Urine filtration membrane under a 4× objective, photographed by an automated digital microscope. The field of view is about 1.5 mm × 1.1 mm.
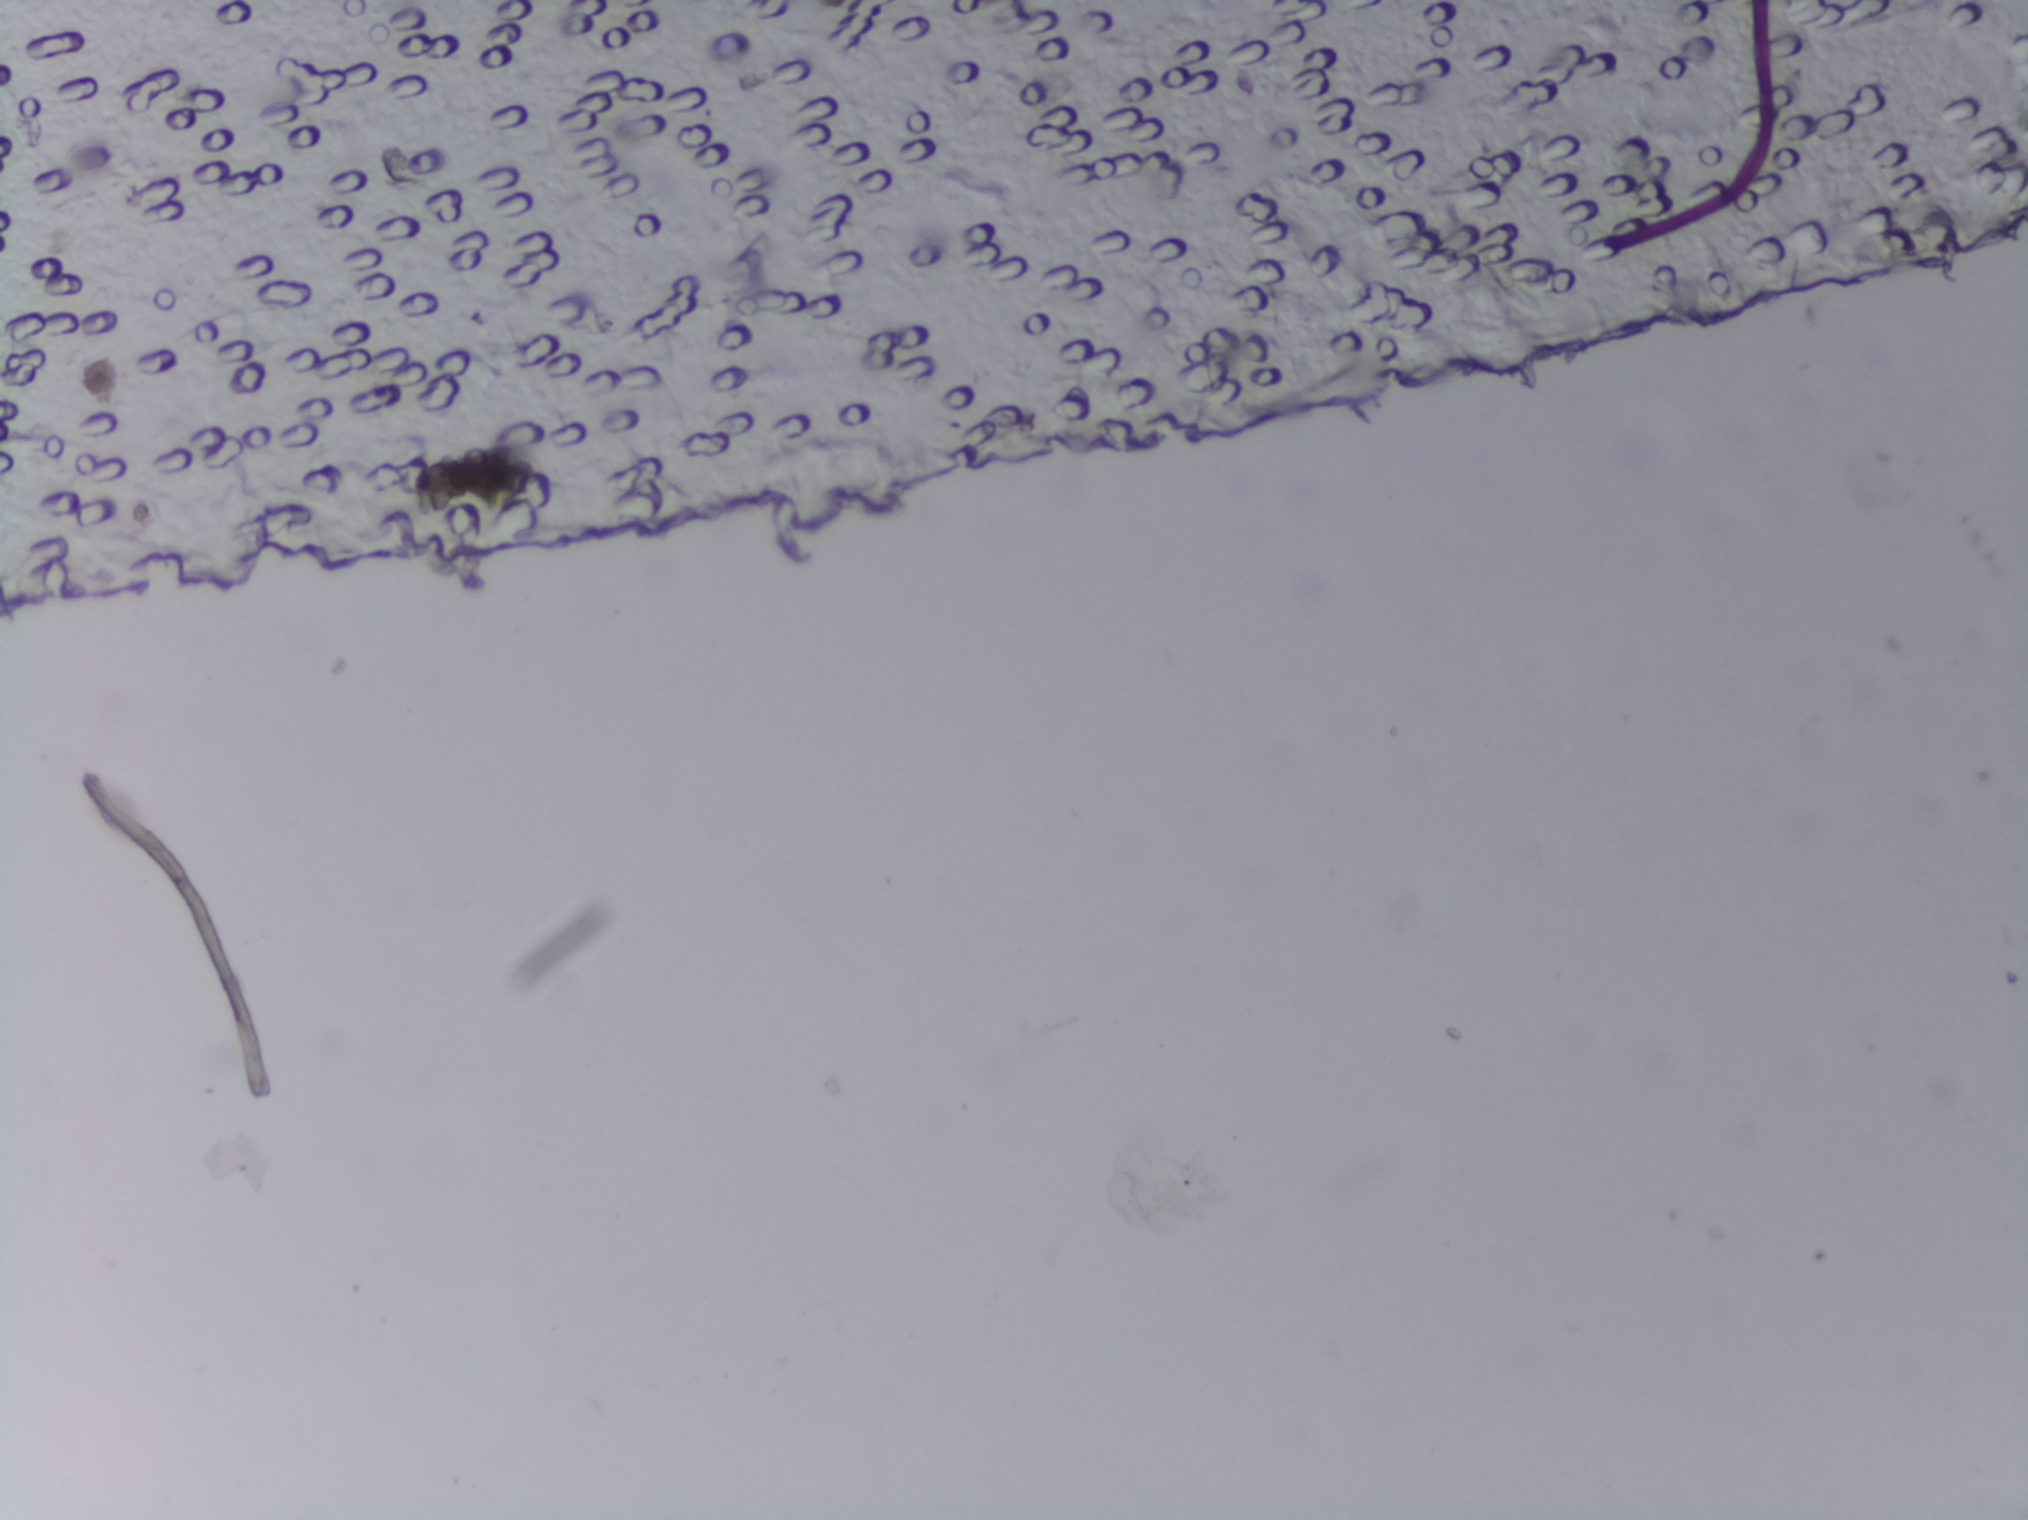
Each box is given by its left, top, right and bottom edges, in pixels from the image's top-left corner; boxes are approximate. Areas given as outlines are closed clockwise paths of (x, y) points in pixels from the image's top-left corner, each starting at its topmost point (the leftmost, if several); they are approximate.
The expert annotation marks no Schistosoma egg in this field of view.